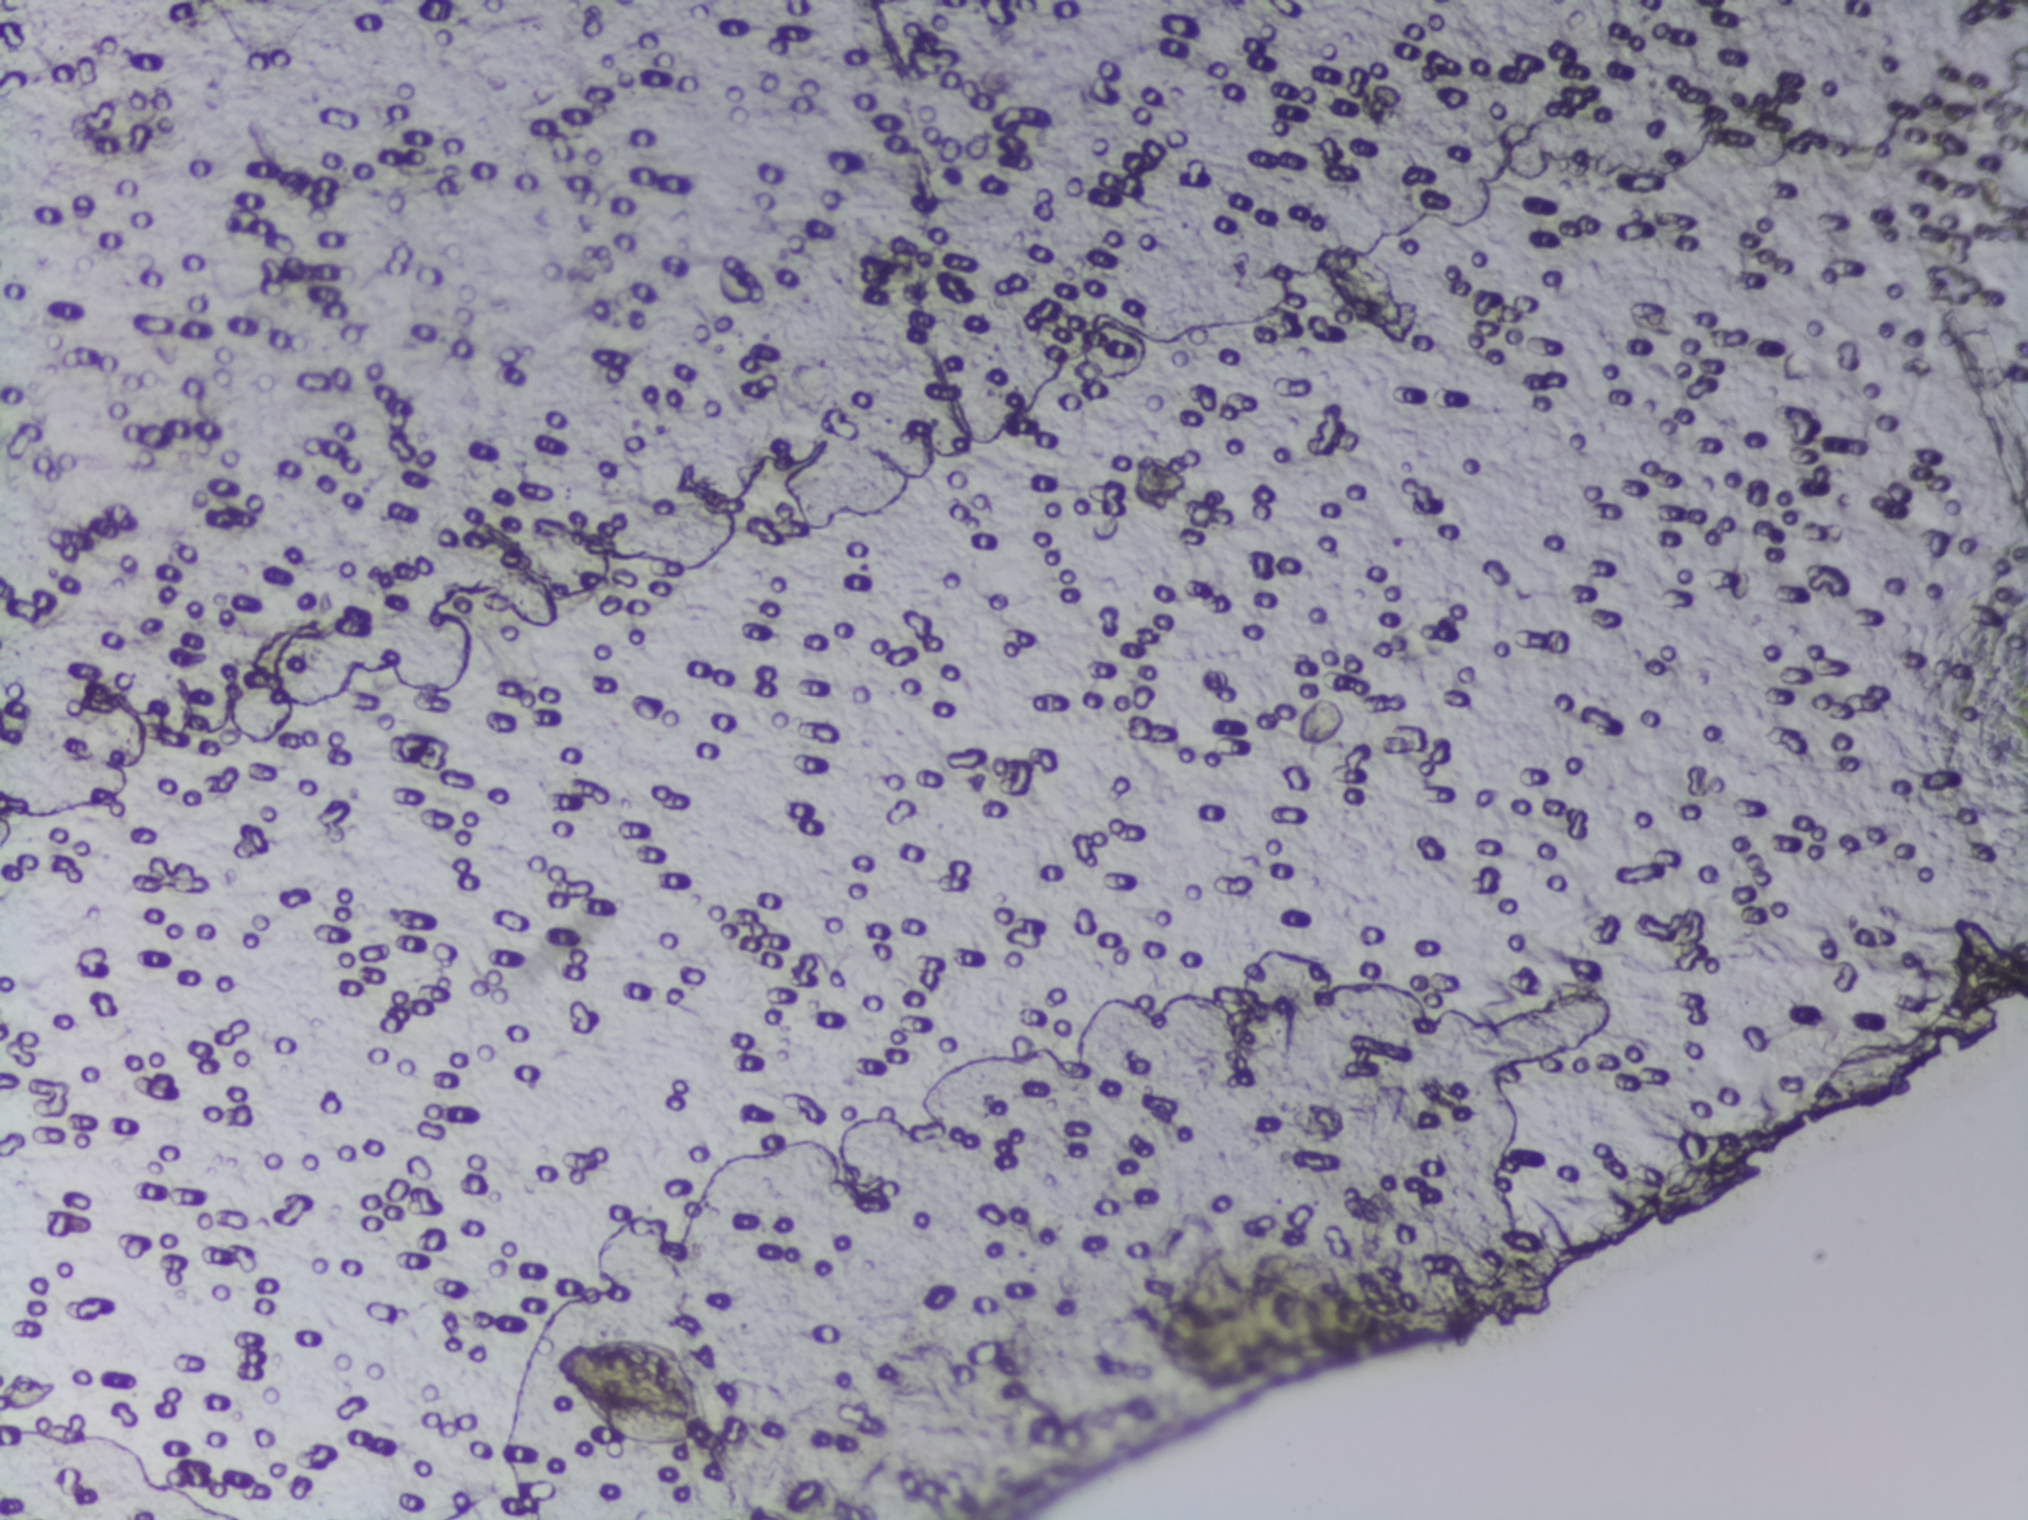
One field of view of a urine filter membrane, 4× objective, 2028 × 1520 pixels.
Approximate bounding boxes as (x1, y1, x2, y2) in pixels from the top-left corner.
The expert annotation outlines Schistosoma eggs at (556, 1339, 712, 1447). About 0.4% of the image's pixels are marked (the marked pixels themselves, not the box around them). A single outlined area may contain several eggs.